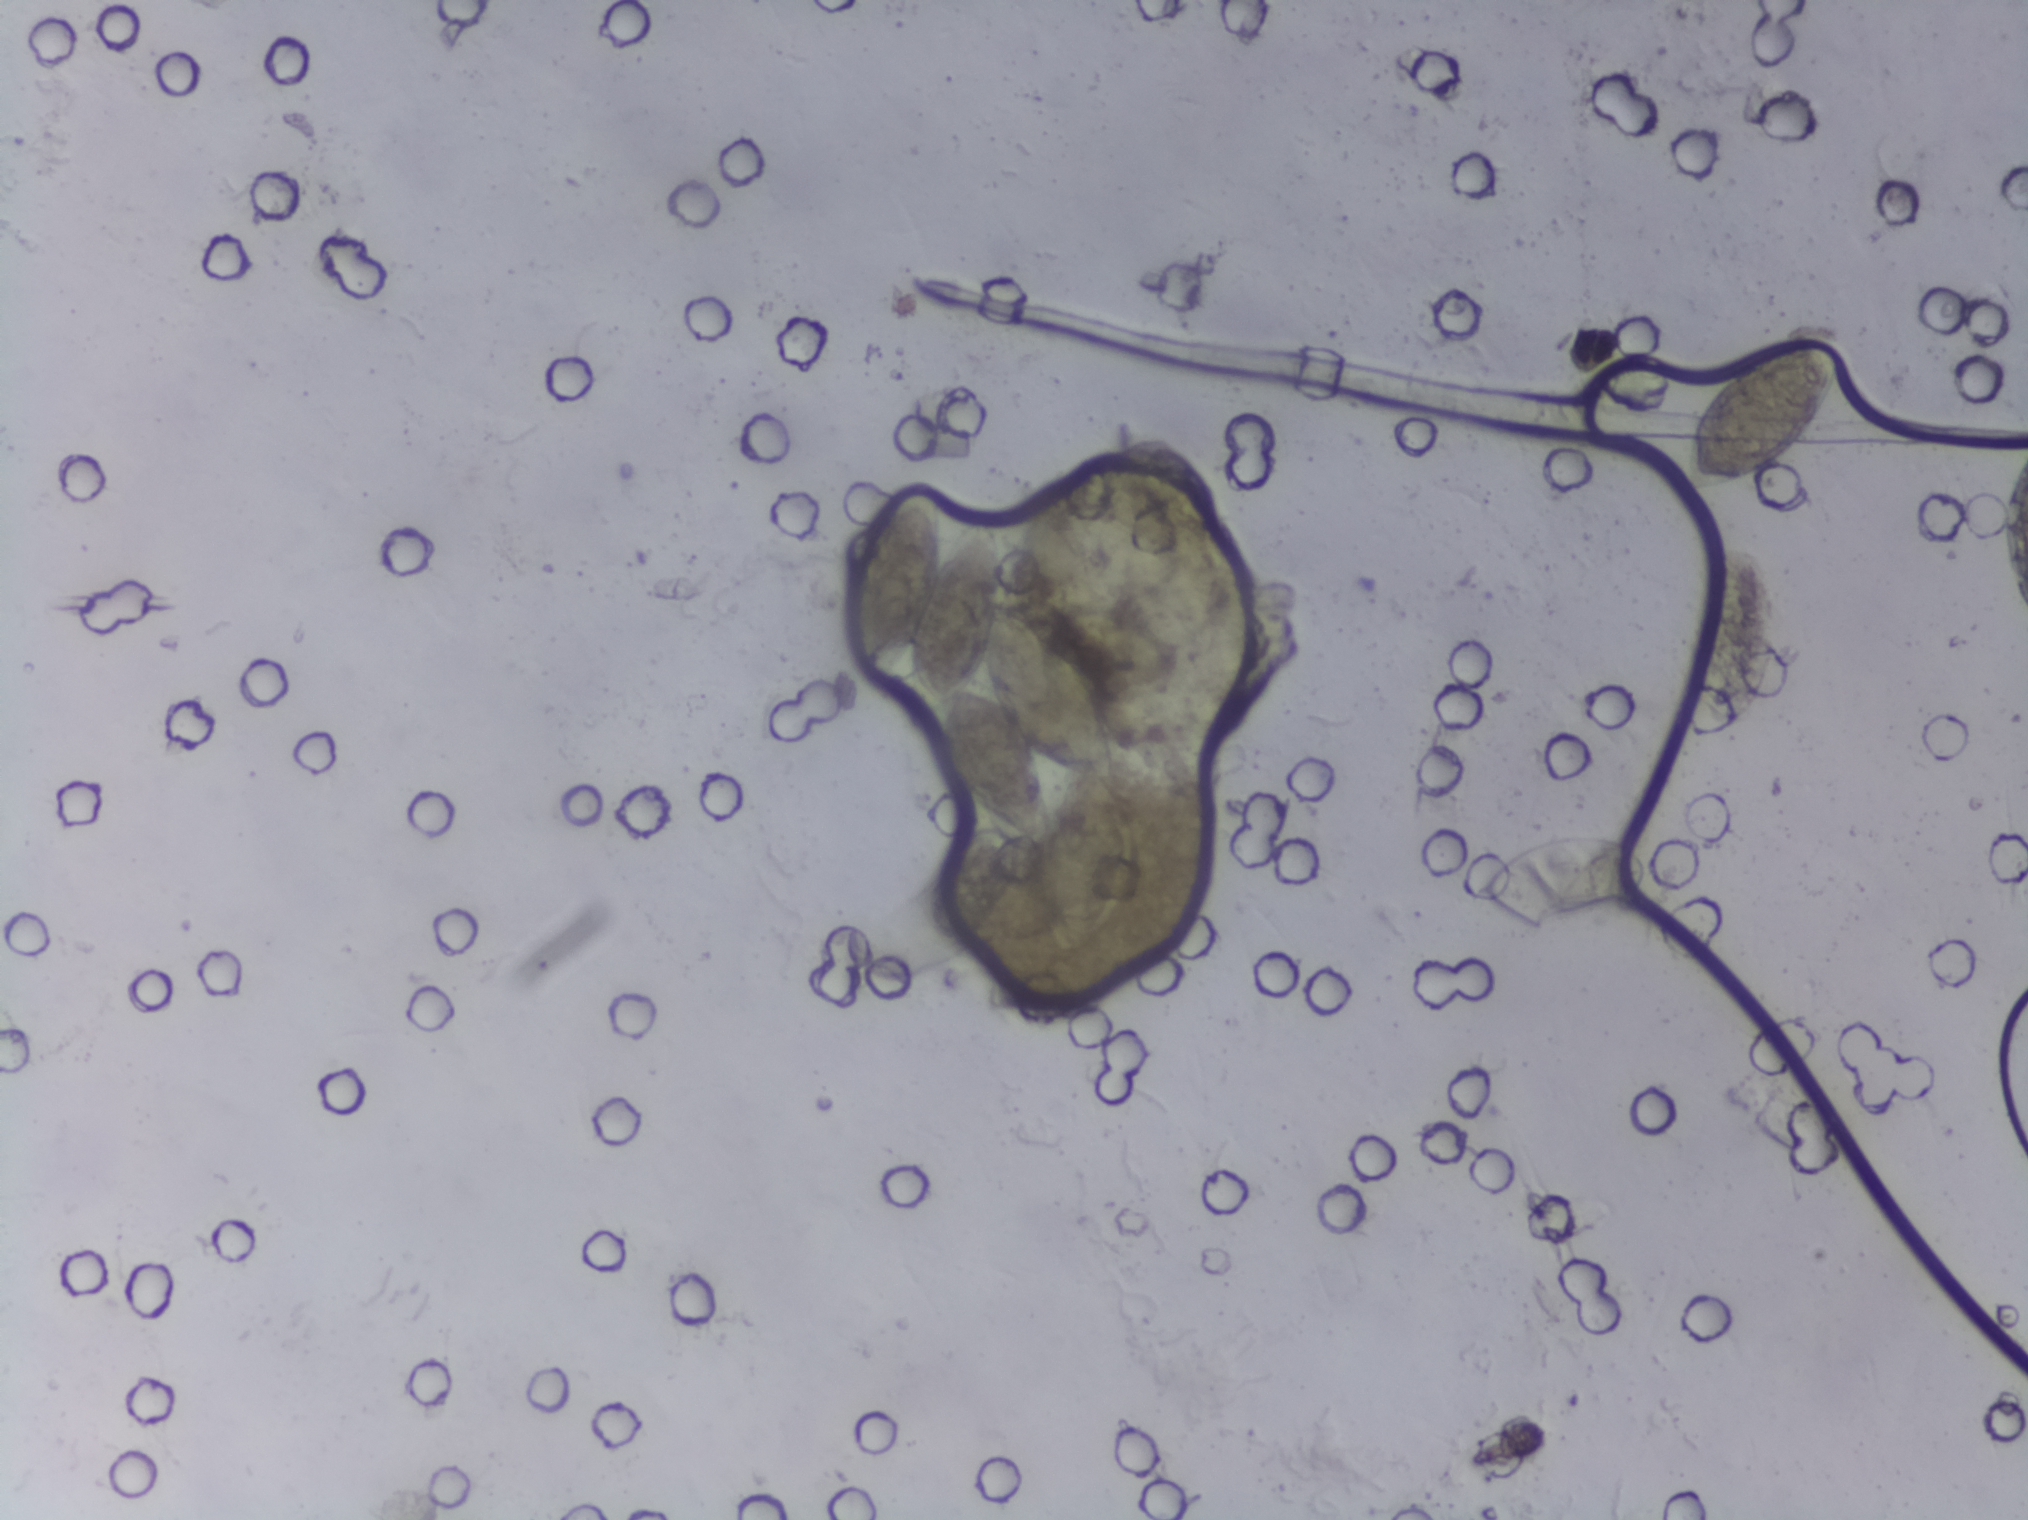
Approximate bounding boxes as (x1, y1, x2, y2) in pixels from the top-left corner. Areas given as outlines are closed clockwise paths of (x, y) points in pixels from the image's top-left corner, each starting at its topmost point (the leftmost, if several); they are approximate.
Areas outlined as Schistosoma eggs, left to right:
1. outline (921, 494), (940, 502), (943, 564), (966, 527), (988, 523), (996, 530), (1002, 550), (999, 600), (1036, 611), (1092, 673), (1114, 721), (1116, 773), (1106, 782), (1131, 834), (1130, 891), (1110, 930), (1071, 954), (1055, 952), (1030, 929), (1022, 895), (1030, 840), (982, 930), (948, 943), (927, 925), (926, 908), (952, 847), (985, 823), (949, 783), (938, 740), (944, 703), (916, 689), (915, 634), (892, 667), (866, 668), (852, 623), (855, 589), (895, 497) (a cluster of eggs)
2. box (1467, 831, 1649, 935)
3. box (1670, 534, 1781, 749)
4. box (1679, 347, 1836, 497)
Eggs that touch can end up inside the same outlined area. A marked egg may occasionally be S. mansoni rather than S. haematobium.
Urine filter membrane photographed through a 4× microscope objective.